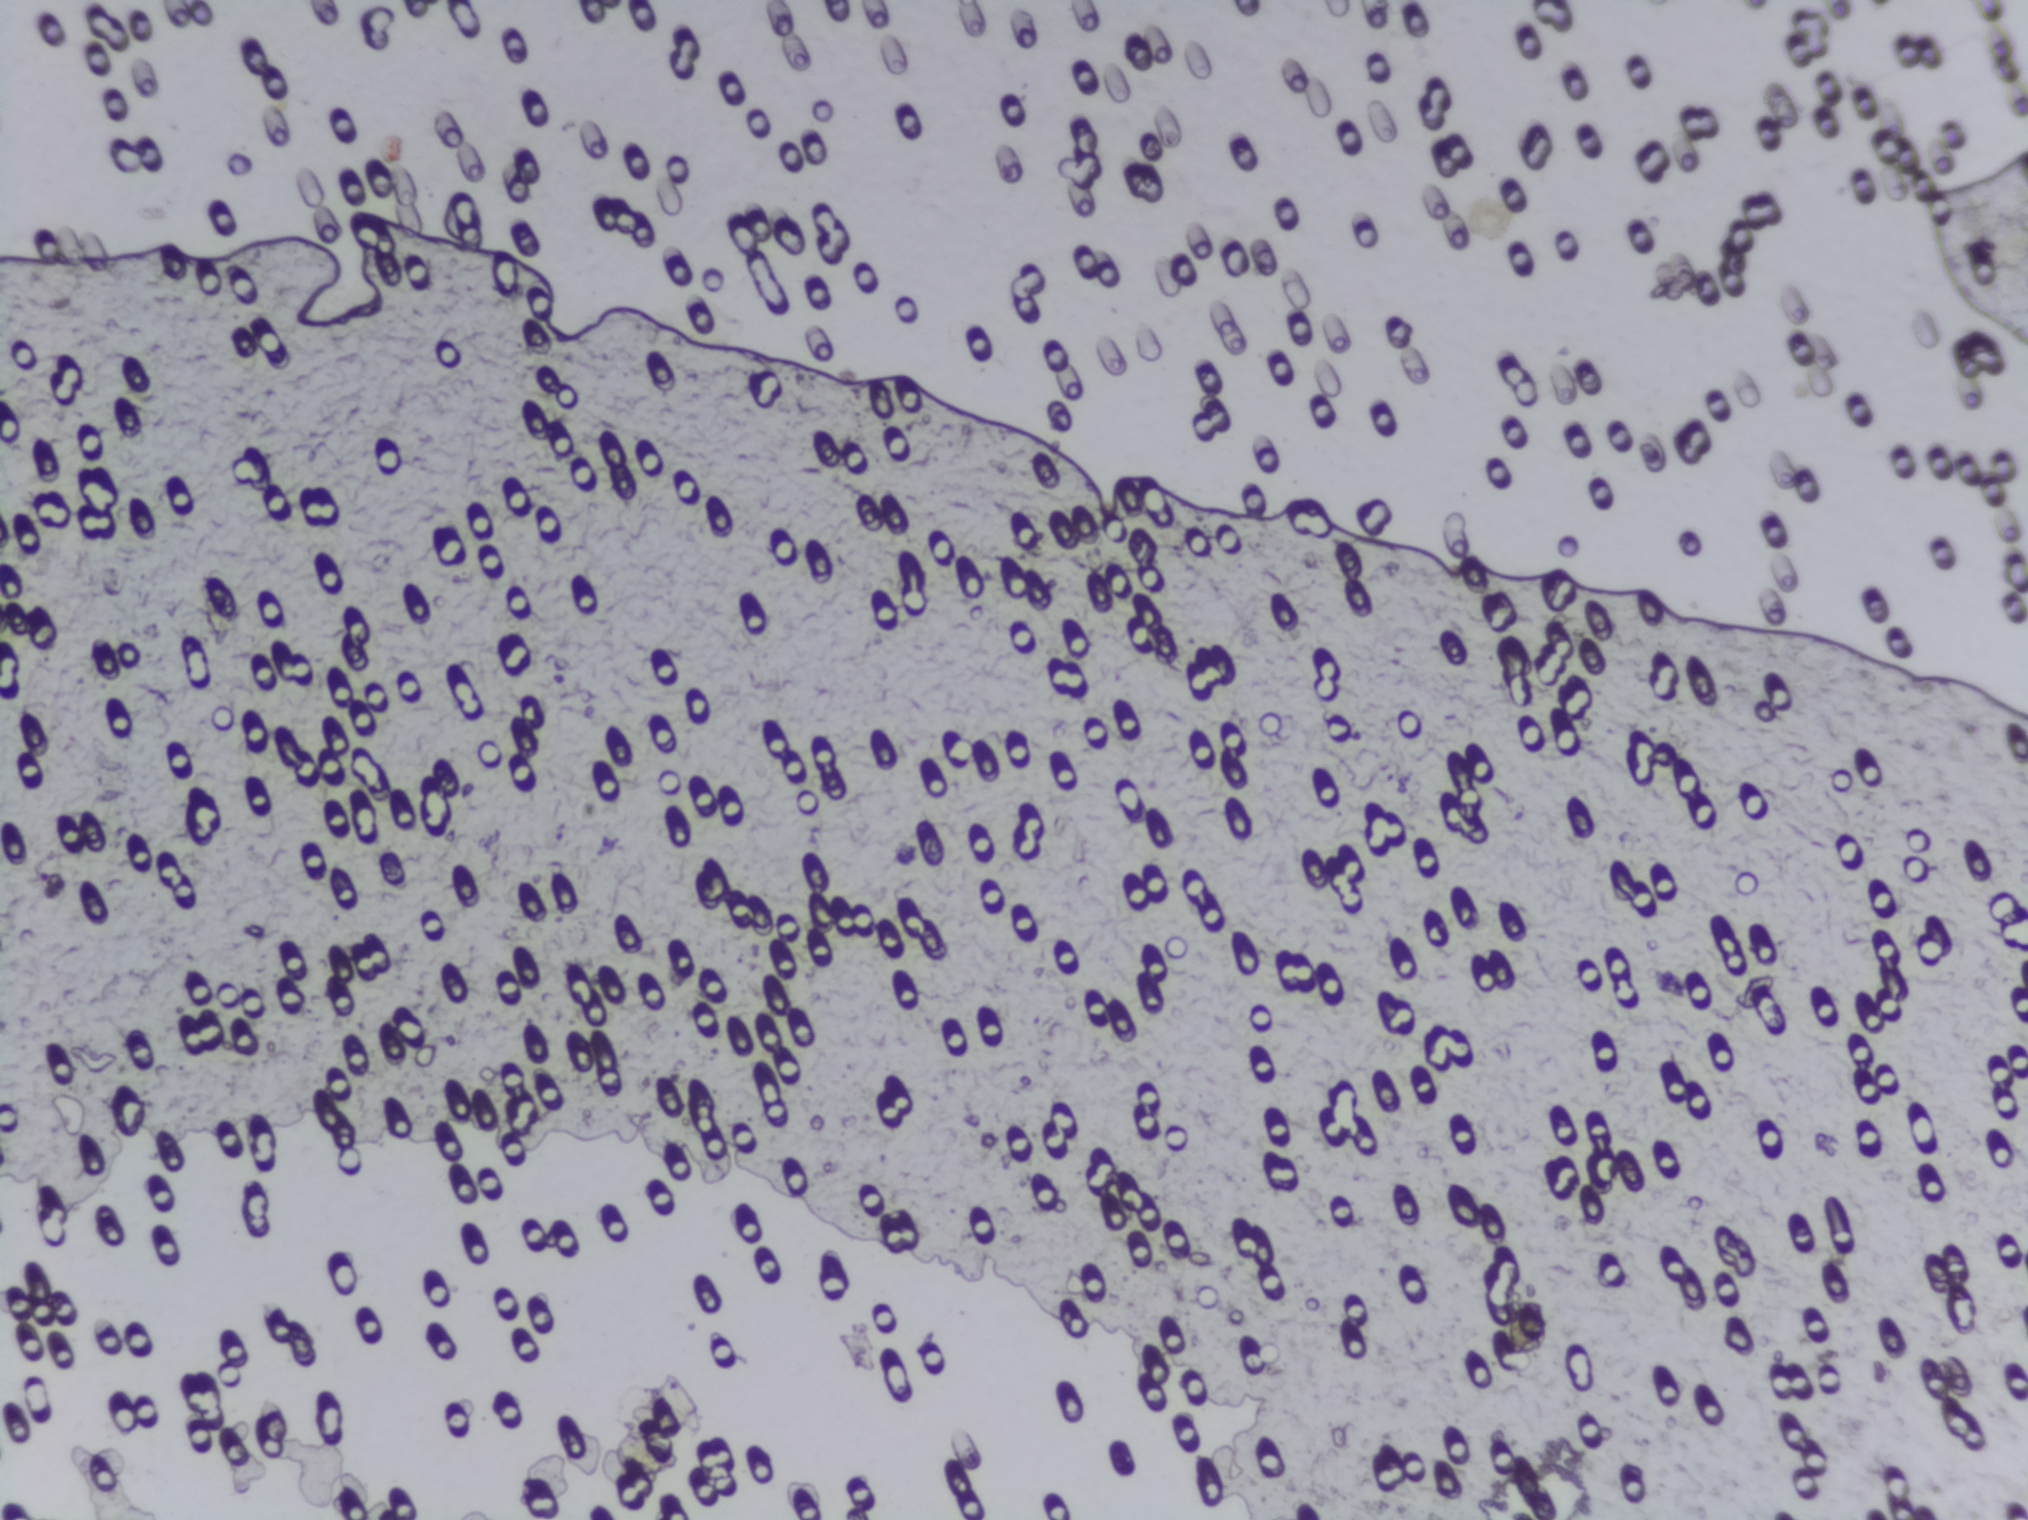
Photograph from an automated digital microscope: urine filter membrane, 4× objective. The field of view is about 1.5 mm × 1.1 mm.
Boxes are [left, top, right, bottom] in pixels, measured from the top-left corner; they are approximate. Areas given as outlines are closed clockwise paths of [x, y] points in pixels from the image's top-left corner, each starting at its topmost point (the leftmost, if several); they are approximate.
No Schistosoma egg is outlined in this image's expert annotation.